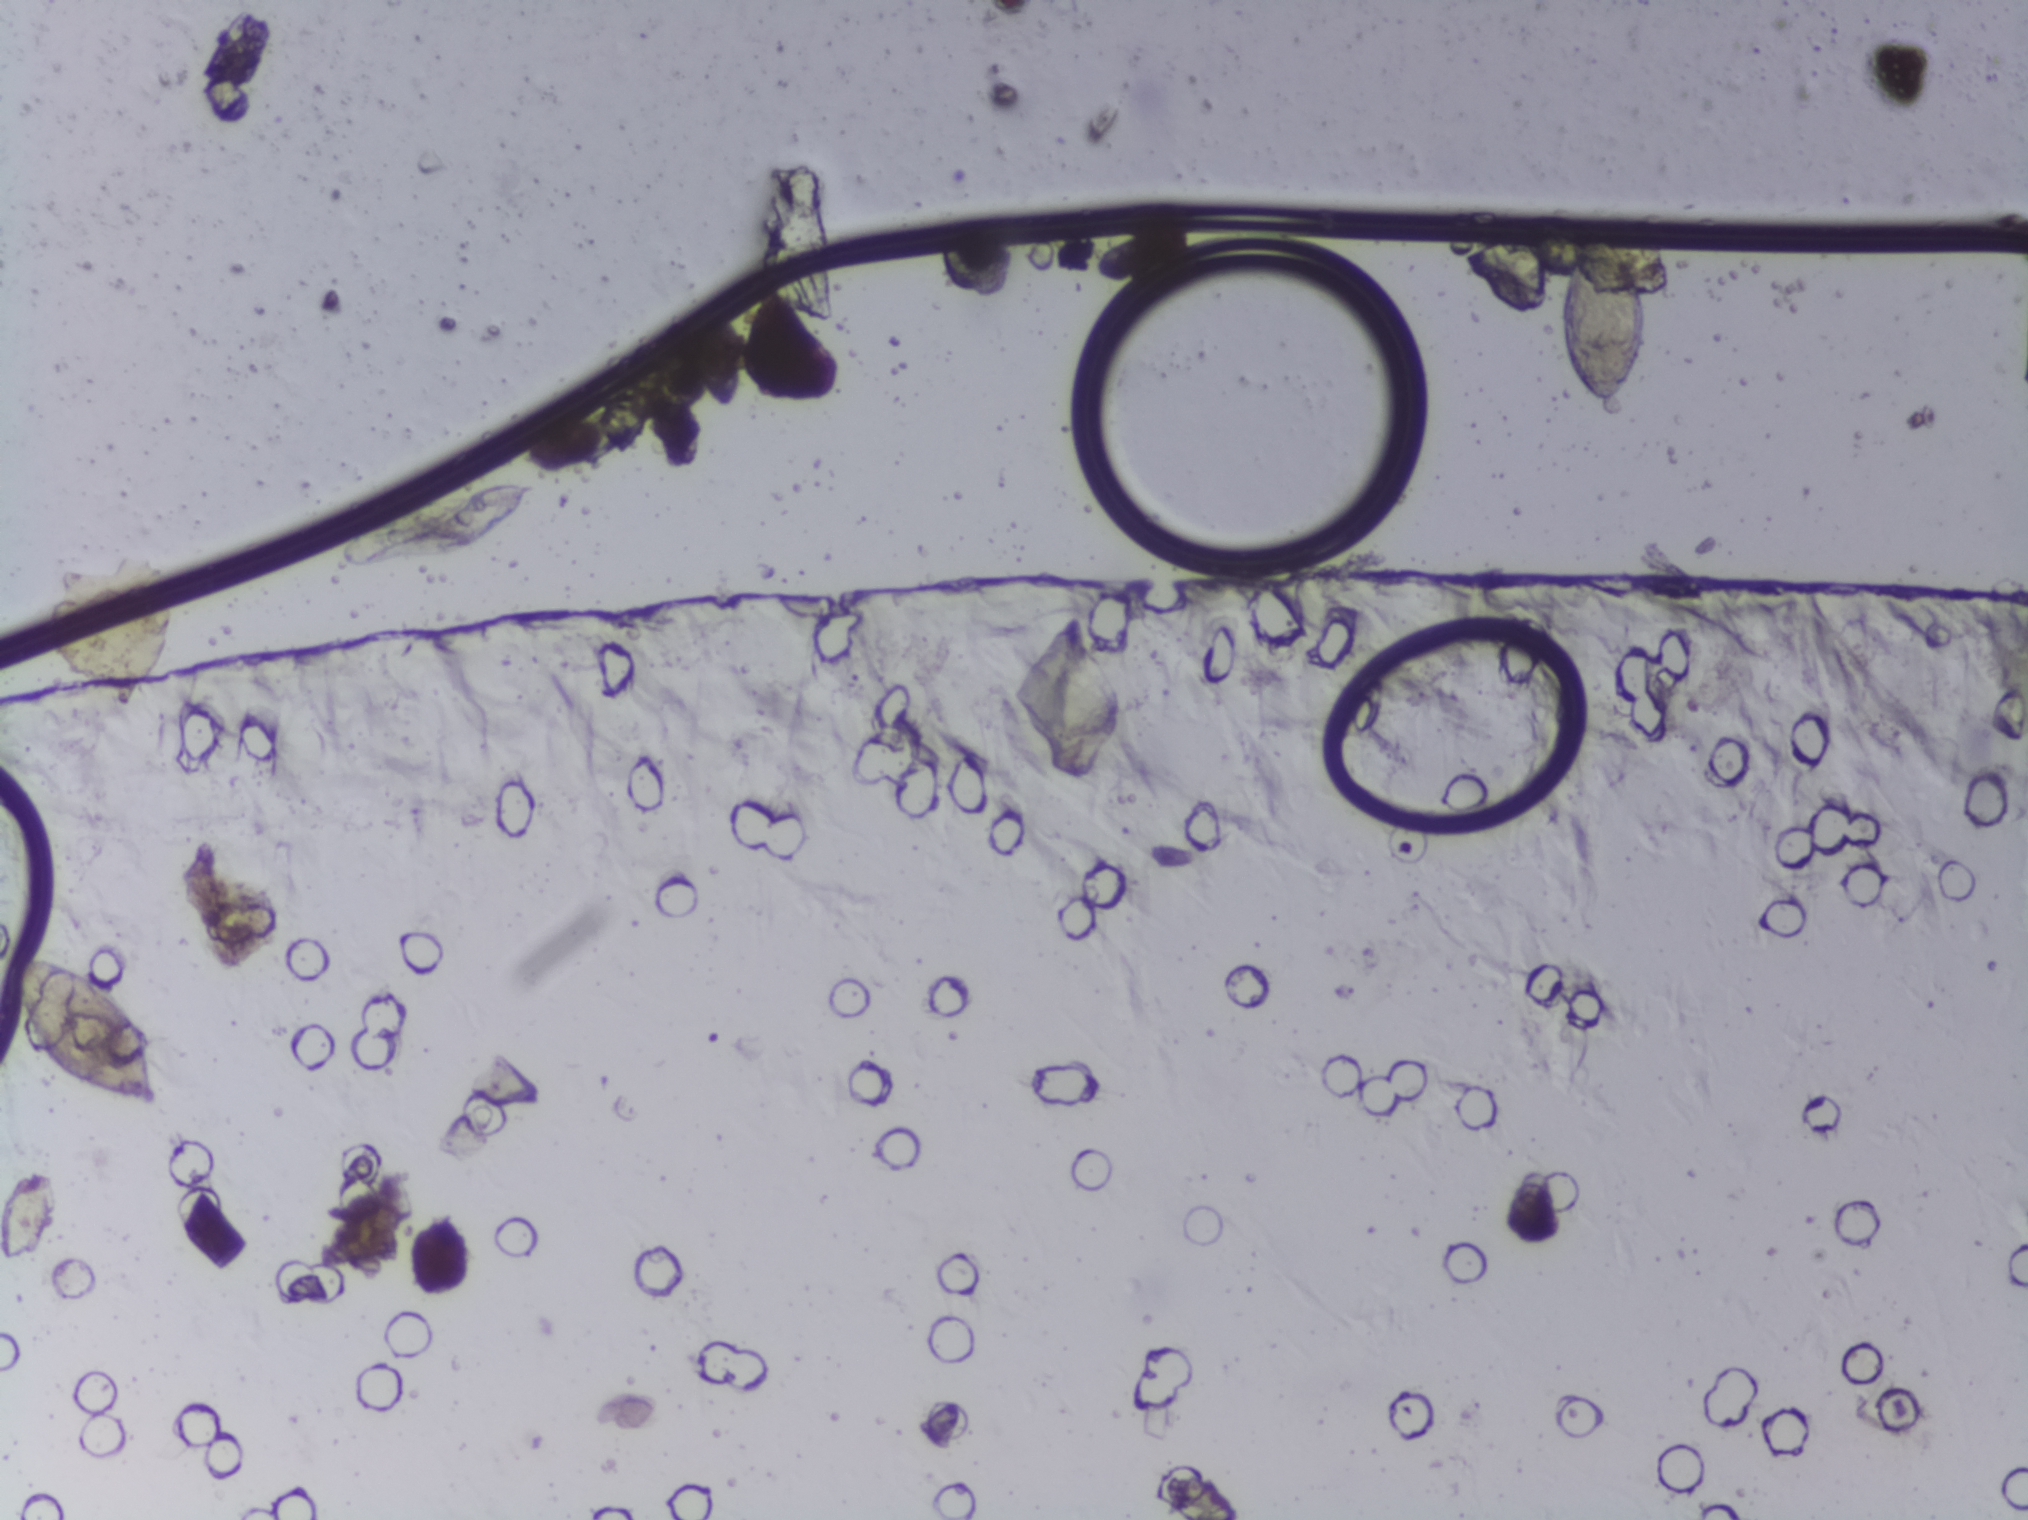
Photograph from an automated digital microscope: urine filter membrane, 4× objective.
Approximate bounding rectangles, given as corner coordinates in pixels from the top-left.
Findings: two areas outlined as Schistosoma eggs. Locations, left to right: (x1=8, y1=948, x2=163, y2=1112); (x1=1560, y1=217, x2=1649, y2=411). The marked pixels themselves, not the boxes around them, cover about 0.9% of the image. Eggs that touch can end up inside the same outlined area. Any one outlined egg may, rarely, be S. mansoni rather than S. haematobium.